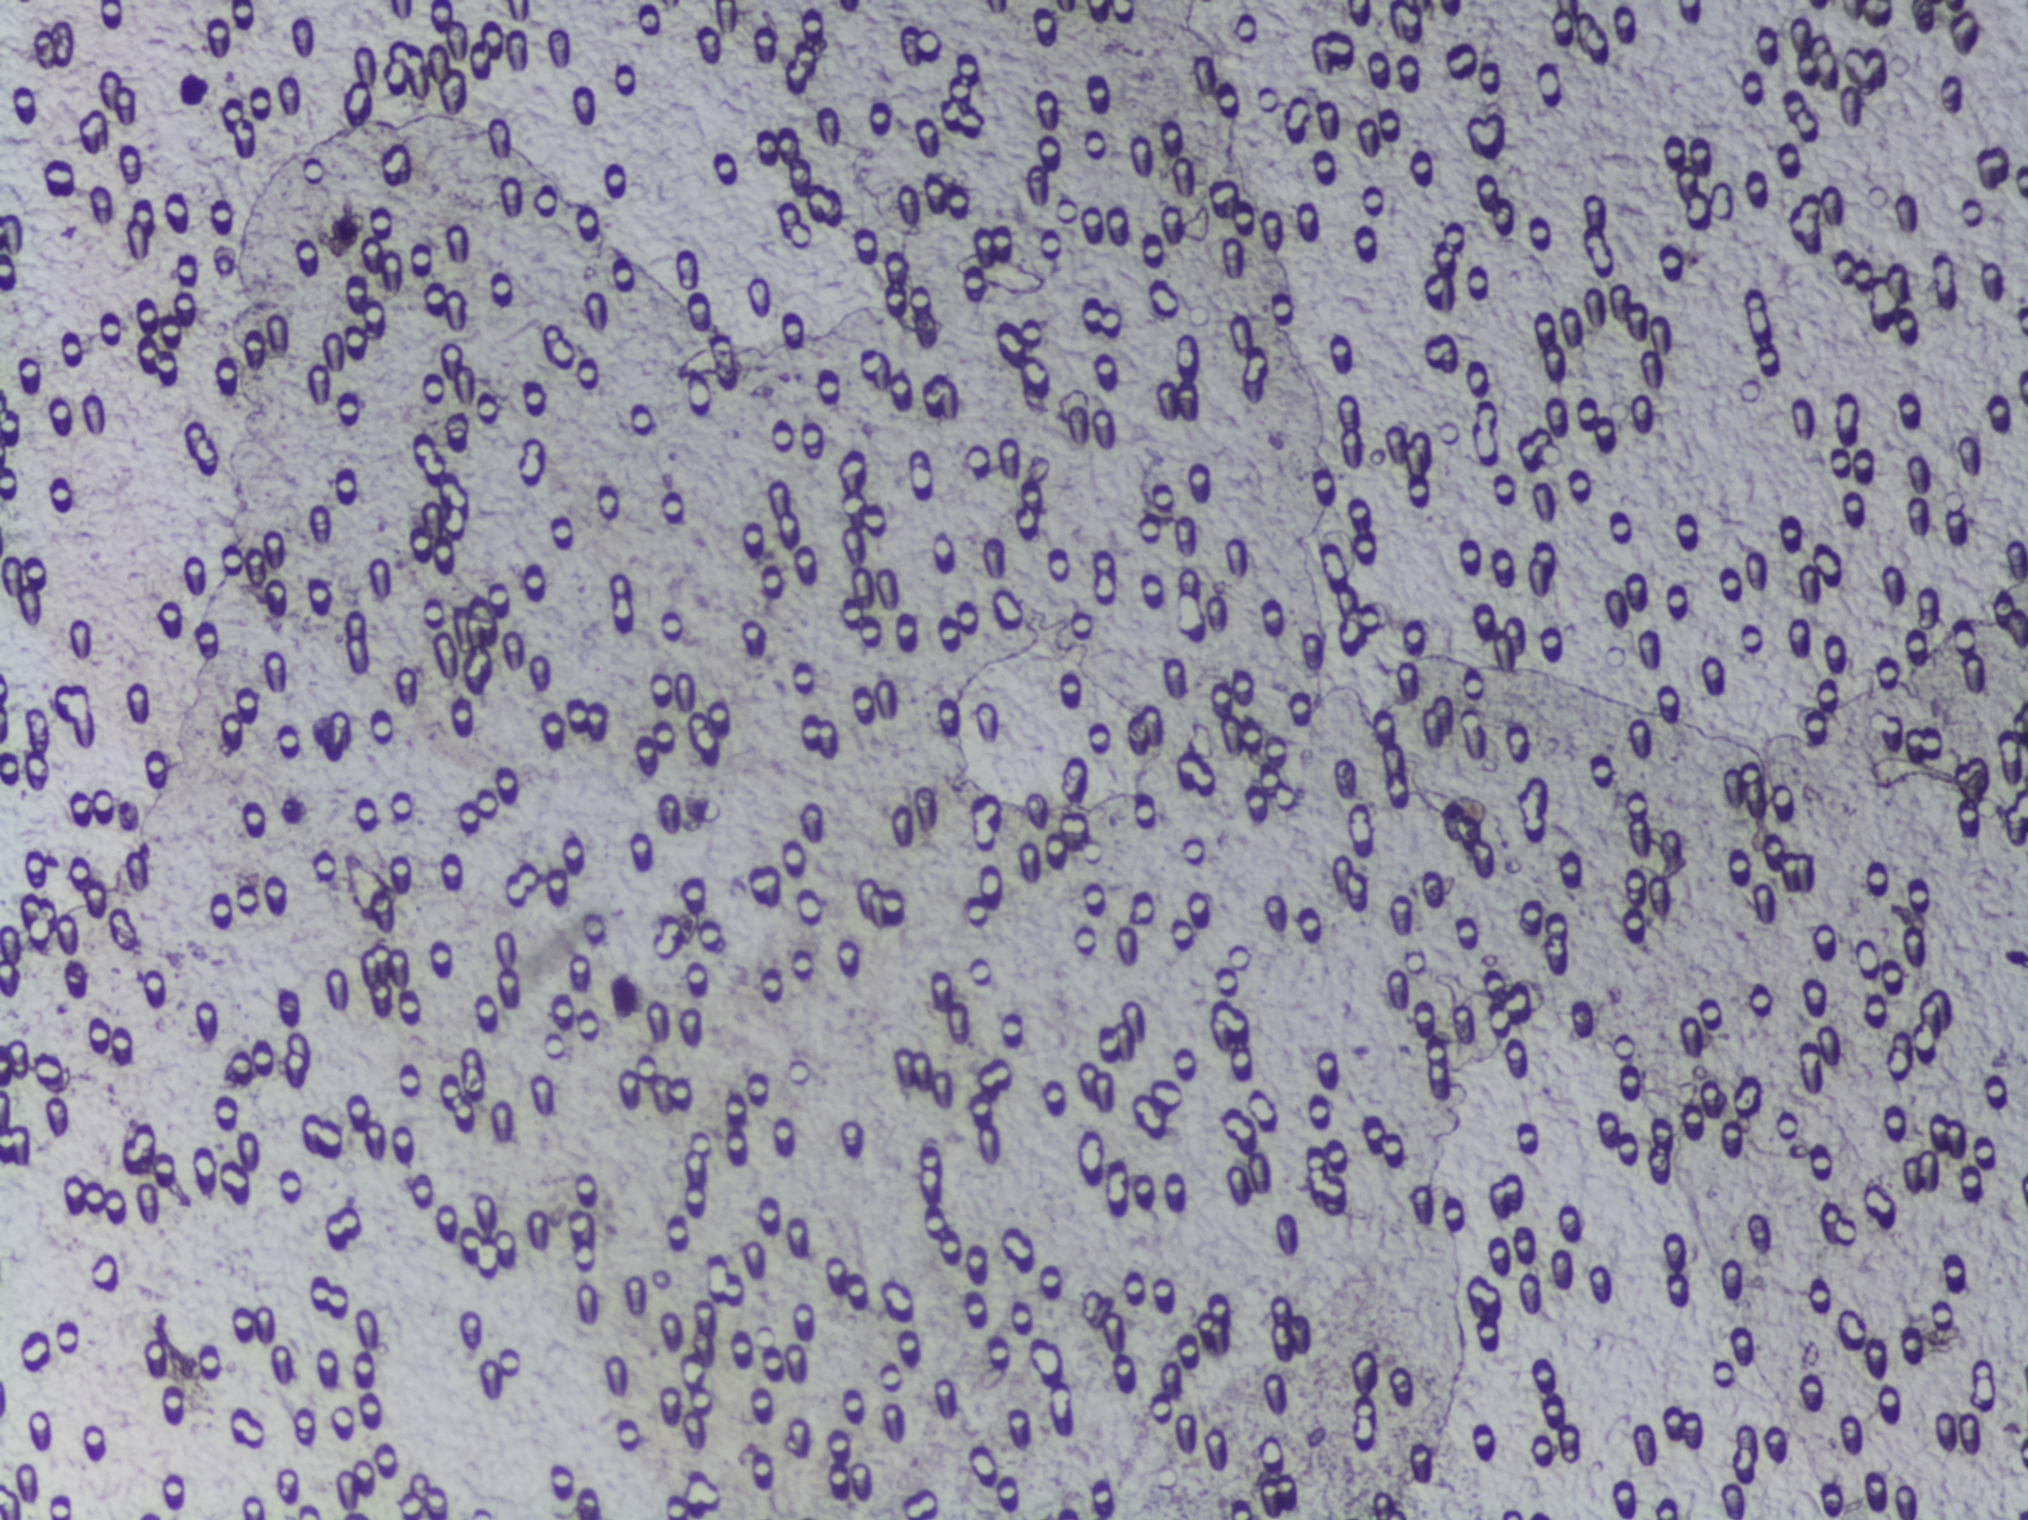
One field of view of a urine filter membrane, 4× objective, 2028 × 1520 pixels.
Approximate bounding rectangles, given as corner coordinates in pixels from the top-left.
No Schistosoma egg is outlined in this image's expert annotation.